One field of view of a urine filter membrane, 4× objective, 2028 × 1520 pixels.
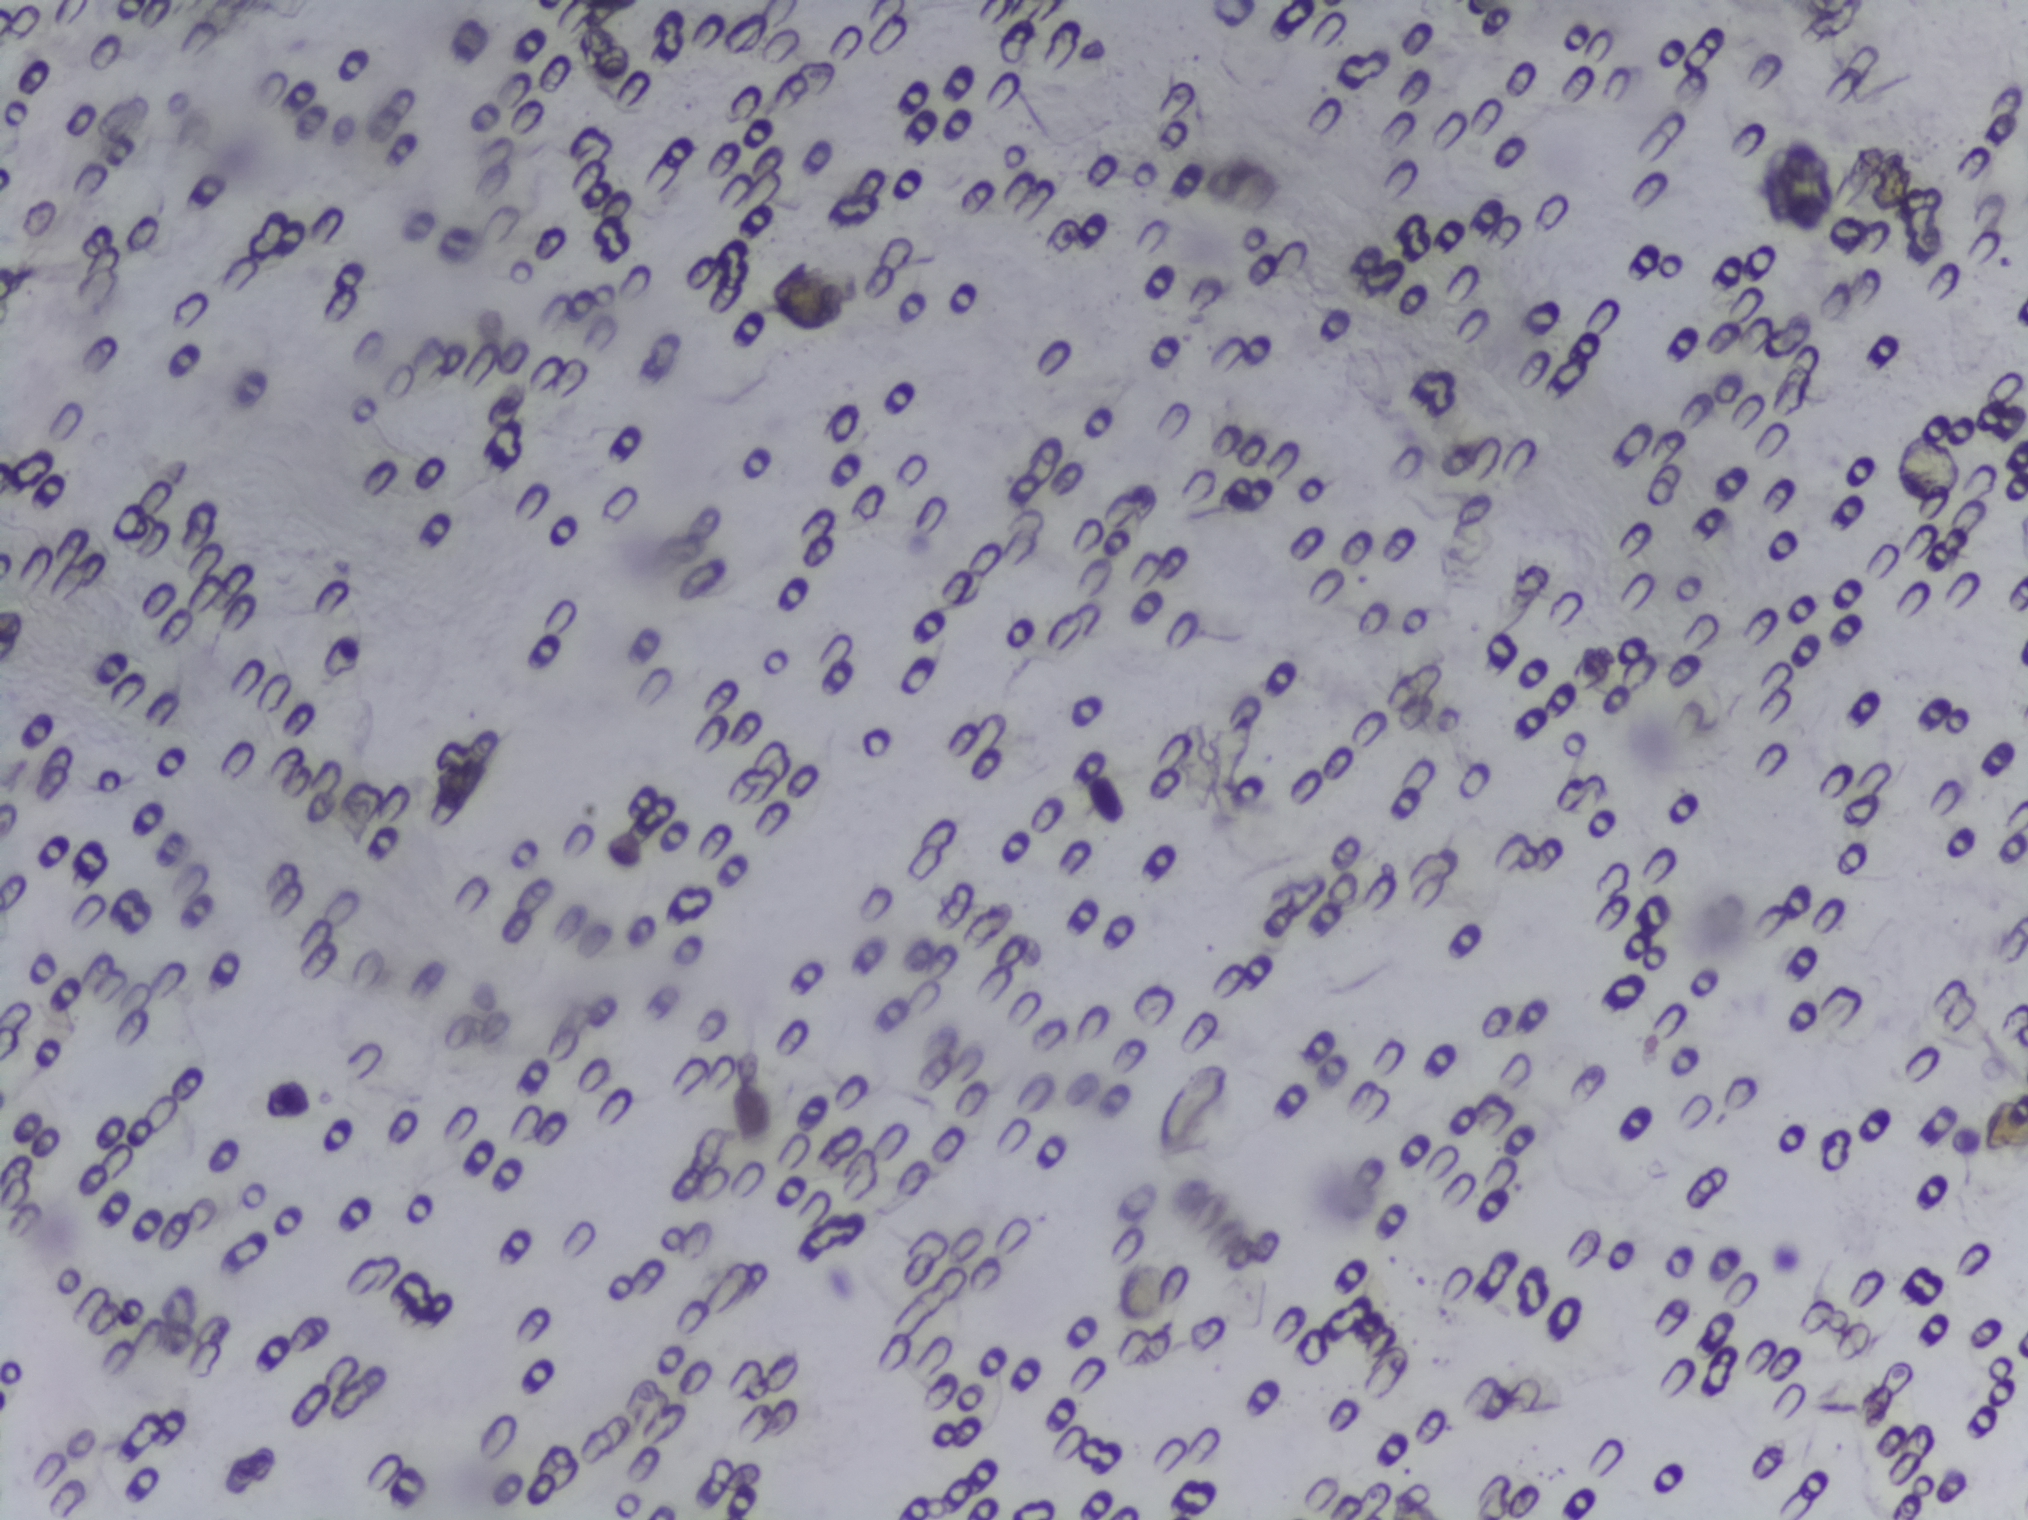
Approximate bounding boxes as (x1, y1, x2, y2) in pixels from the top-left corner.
The expert annotation outlines no Schistosoma egg in this image.